Microscope photograph (4× objective) of a membrane that a urine sample was filtered through.
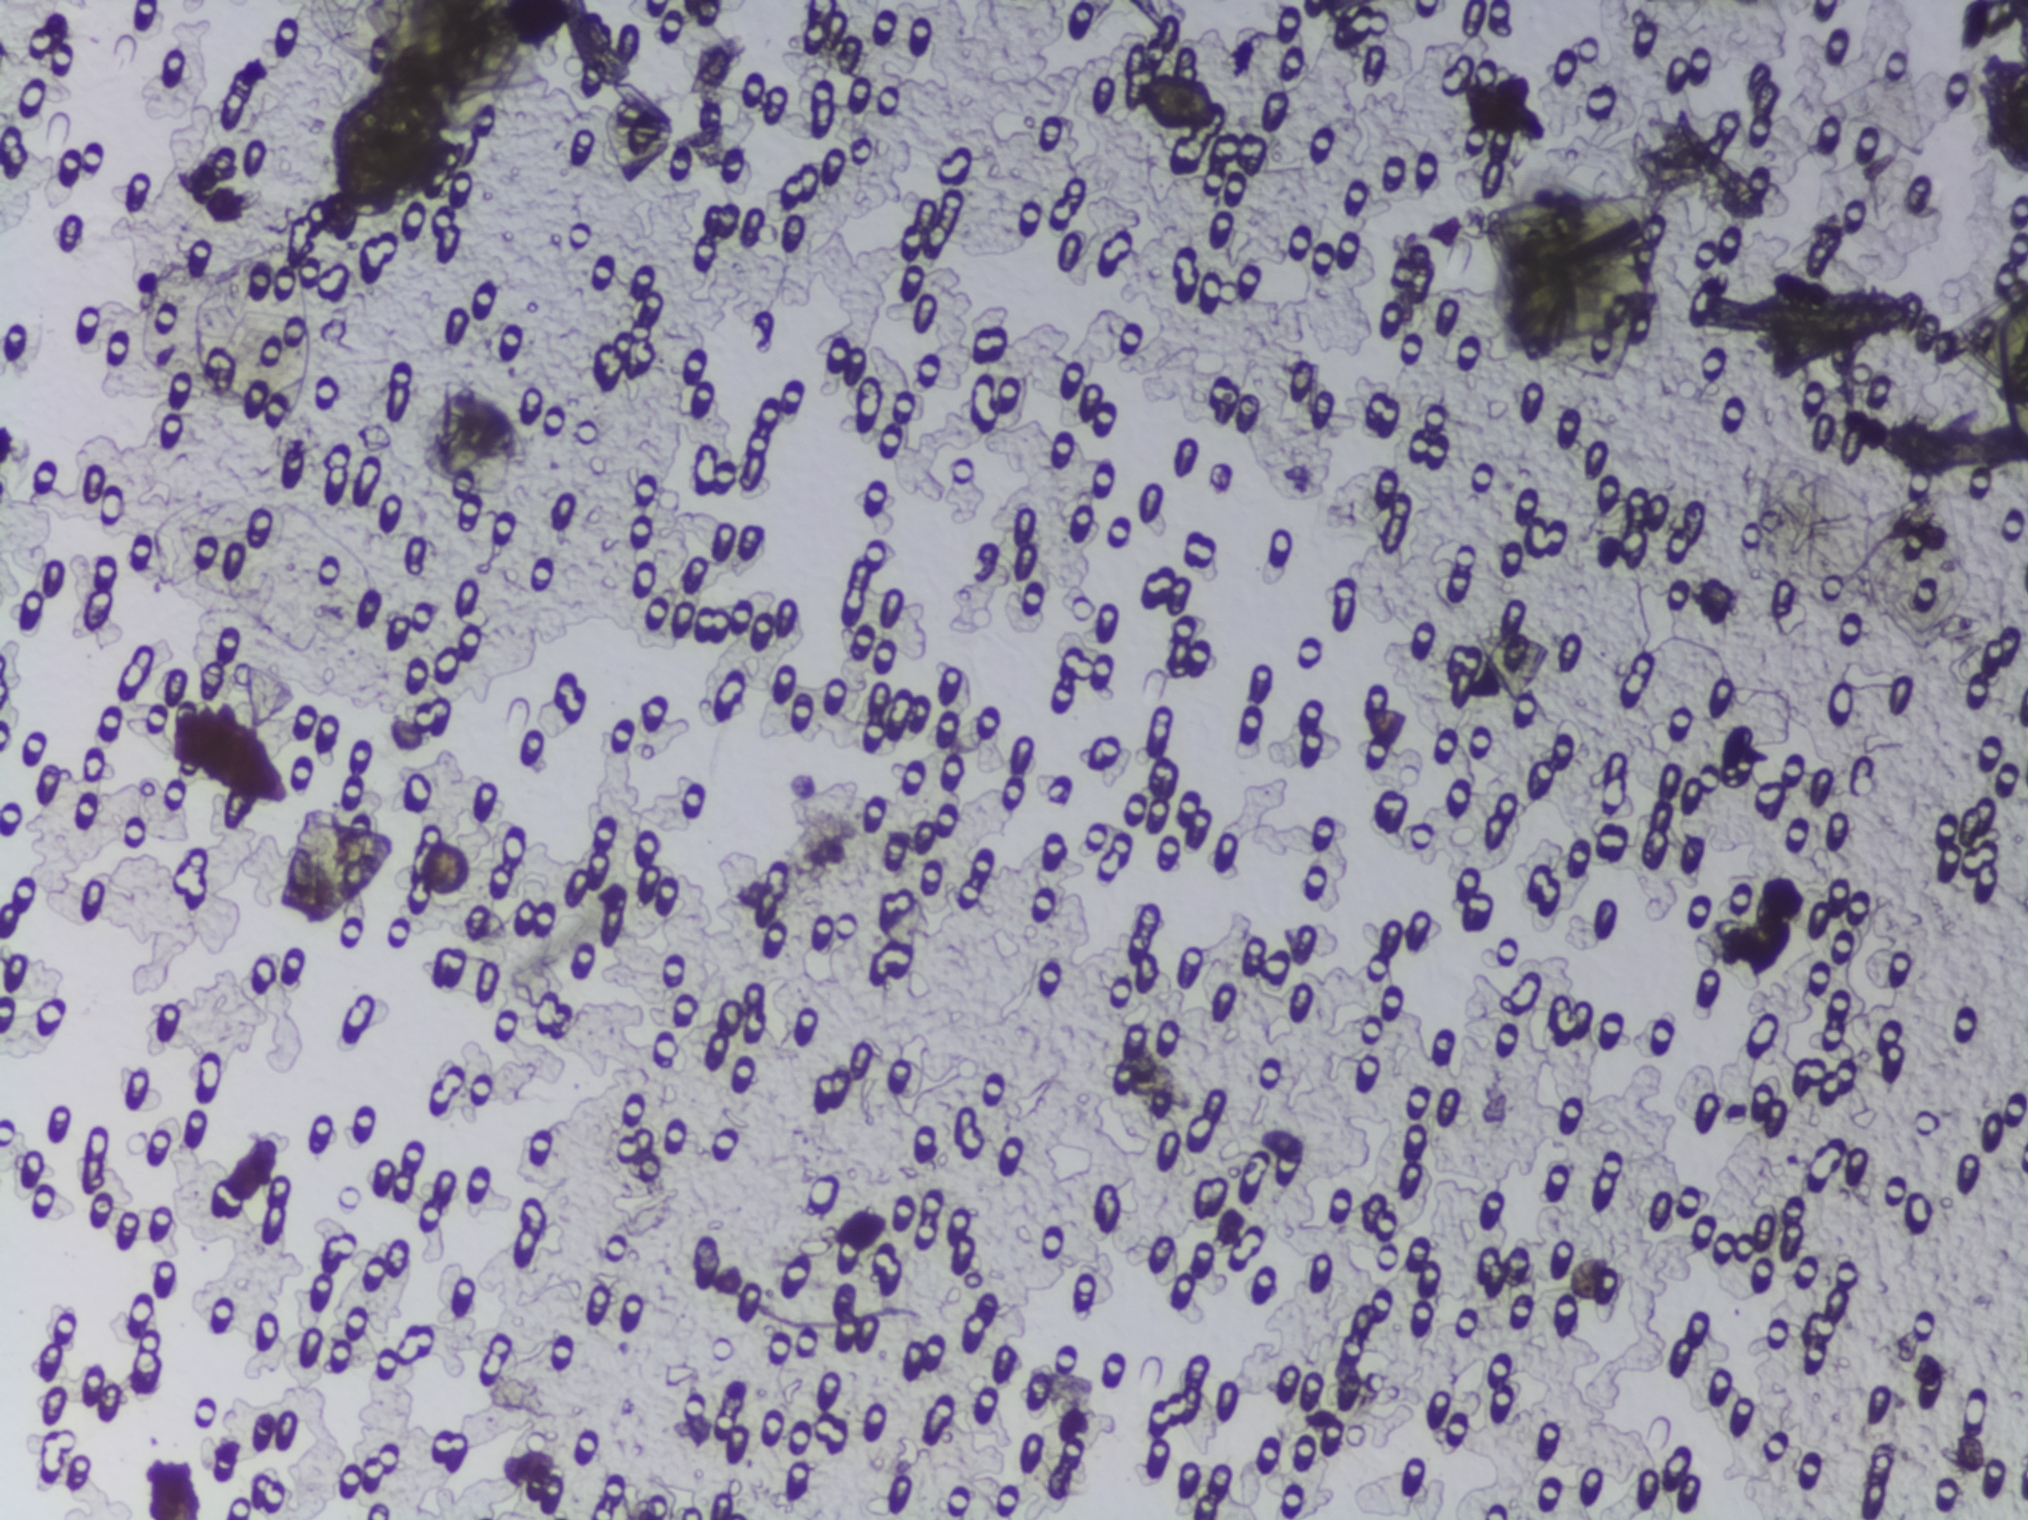
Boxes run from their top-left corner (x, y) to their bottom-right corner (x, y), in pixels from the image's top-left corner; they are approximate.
Schistosoma eggs are outlined in one area of this image: (165, 701) to (294, 813). An outlined area can hold more than one egg.